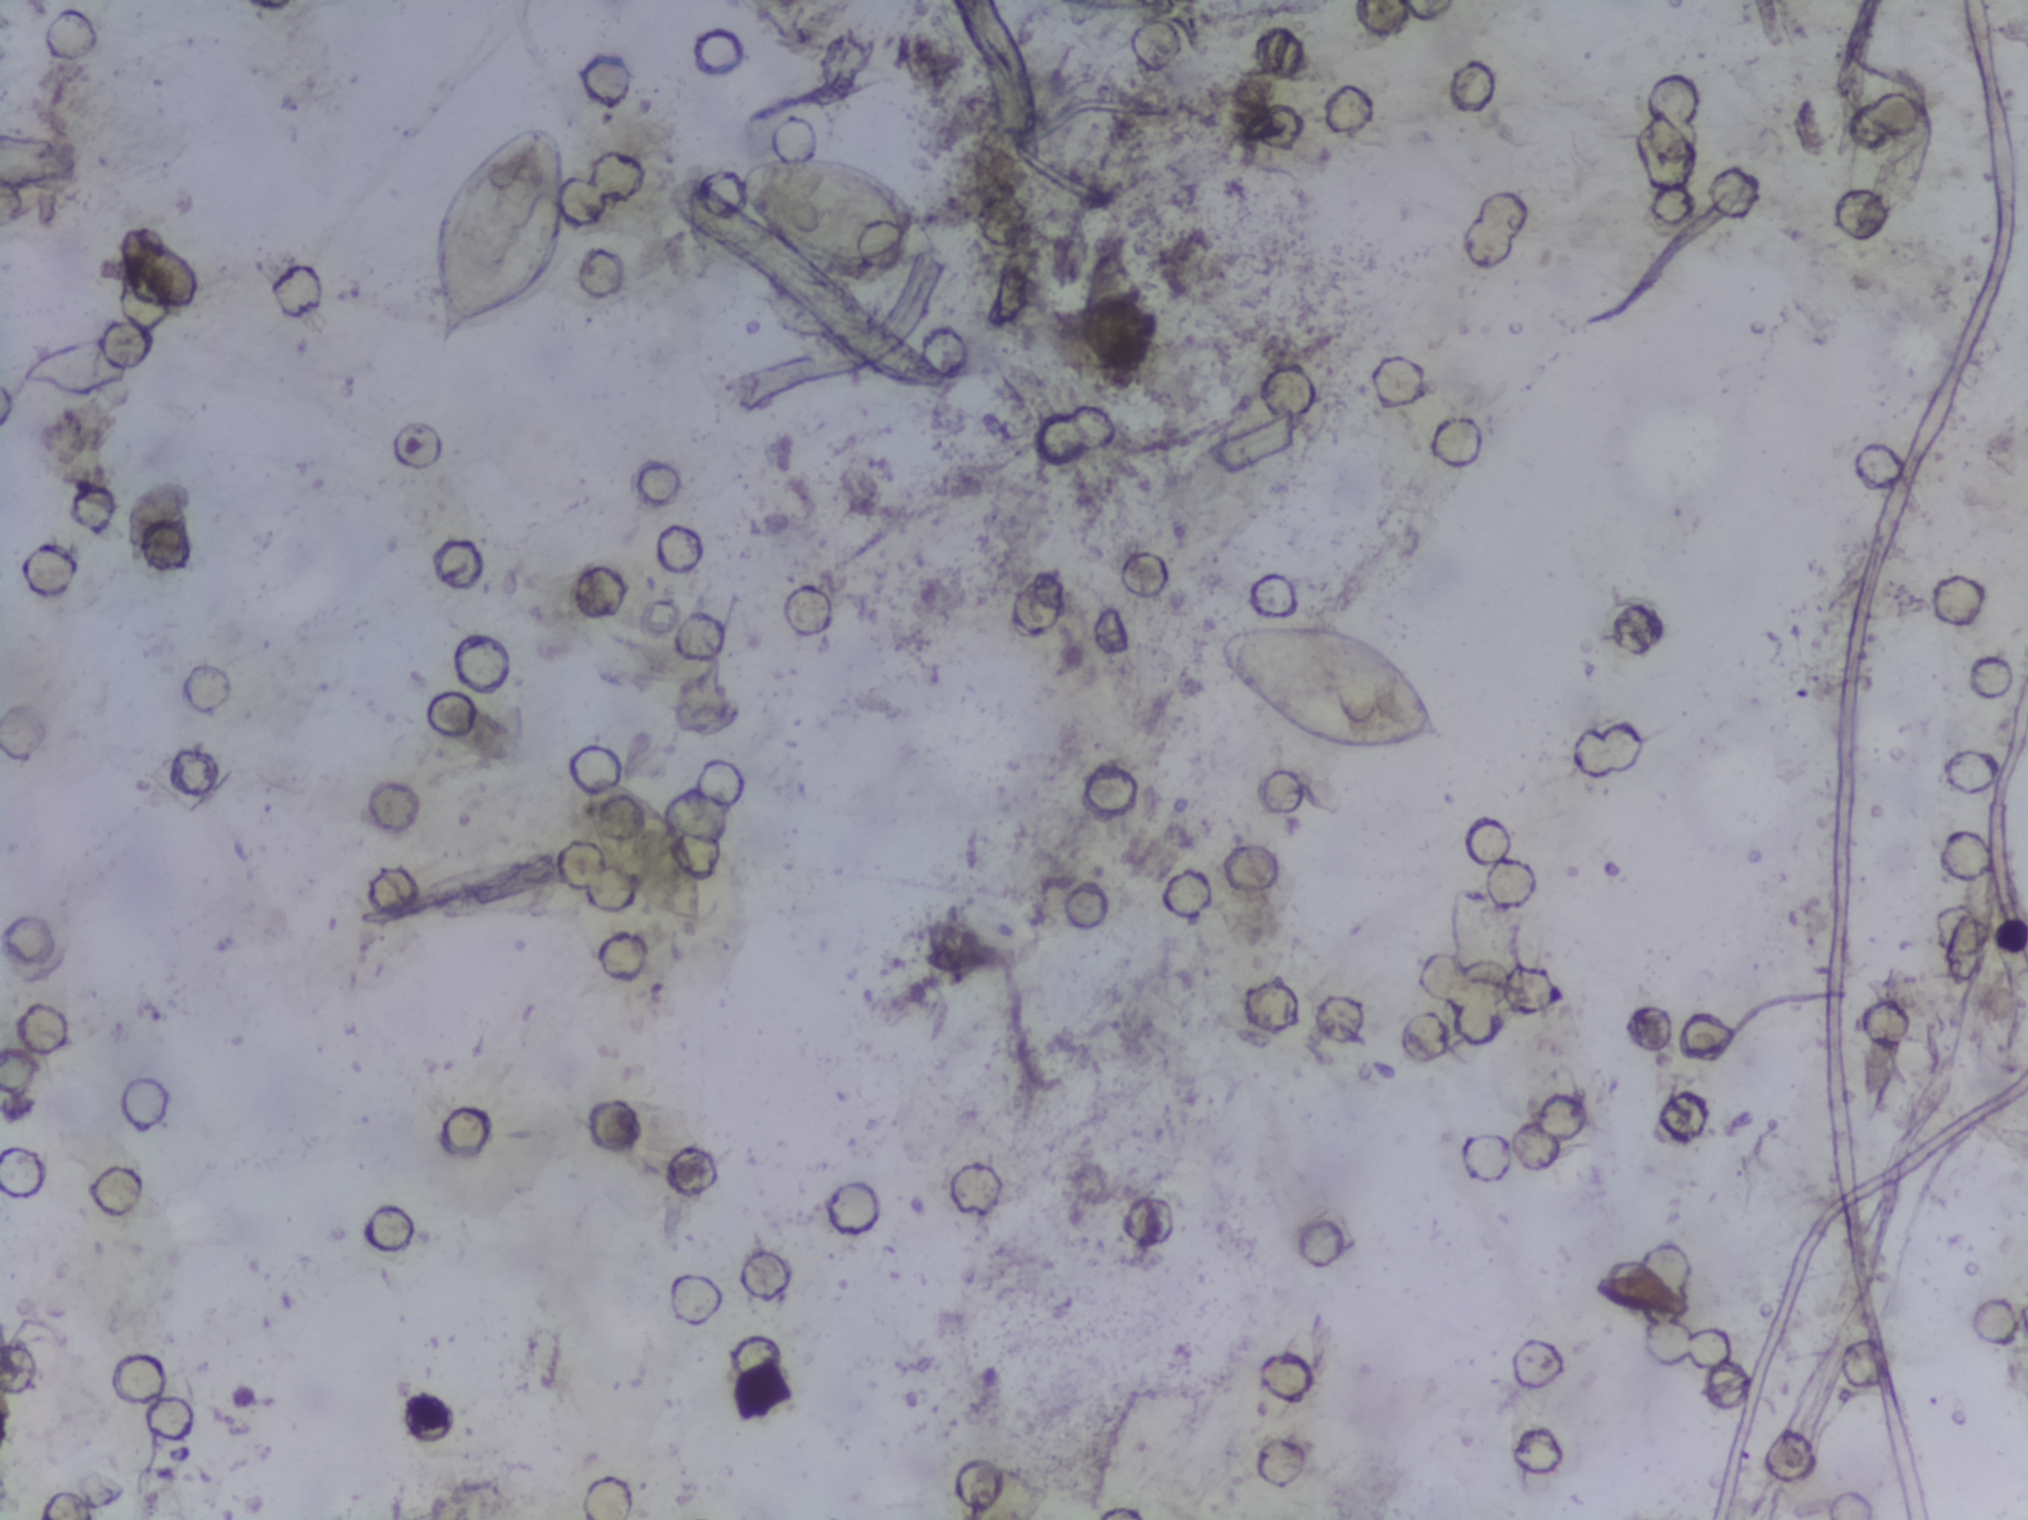
Urine filtration membrane under a 4× objective, photographed by an automated digital microscope. Field of view: about 1.5 mm wide and 1.1 mm high.
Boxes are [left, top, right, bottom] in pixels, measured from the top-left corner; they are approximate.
Schistosoma eggs are outlined in four areas of this image, listed from left to right: [427, 123, 572, 350]; [581, 769, 706, 927]; [739, 147, 952, 272]; [1213, 617, 1450, 756]. An outlined area can hold more than one egg.